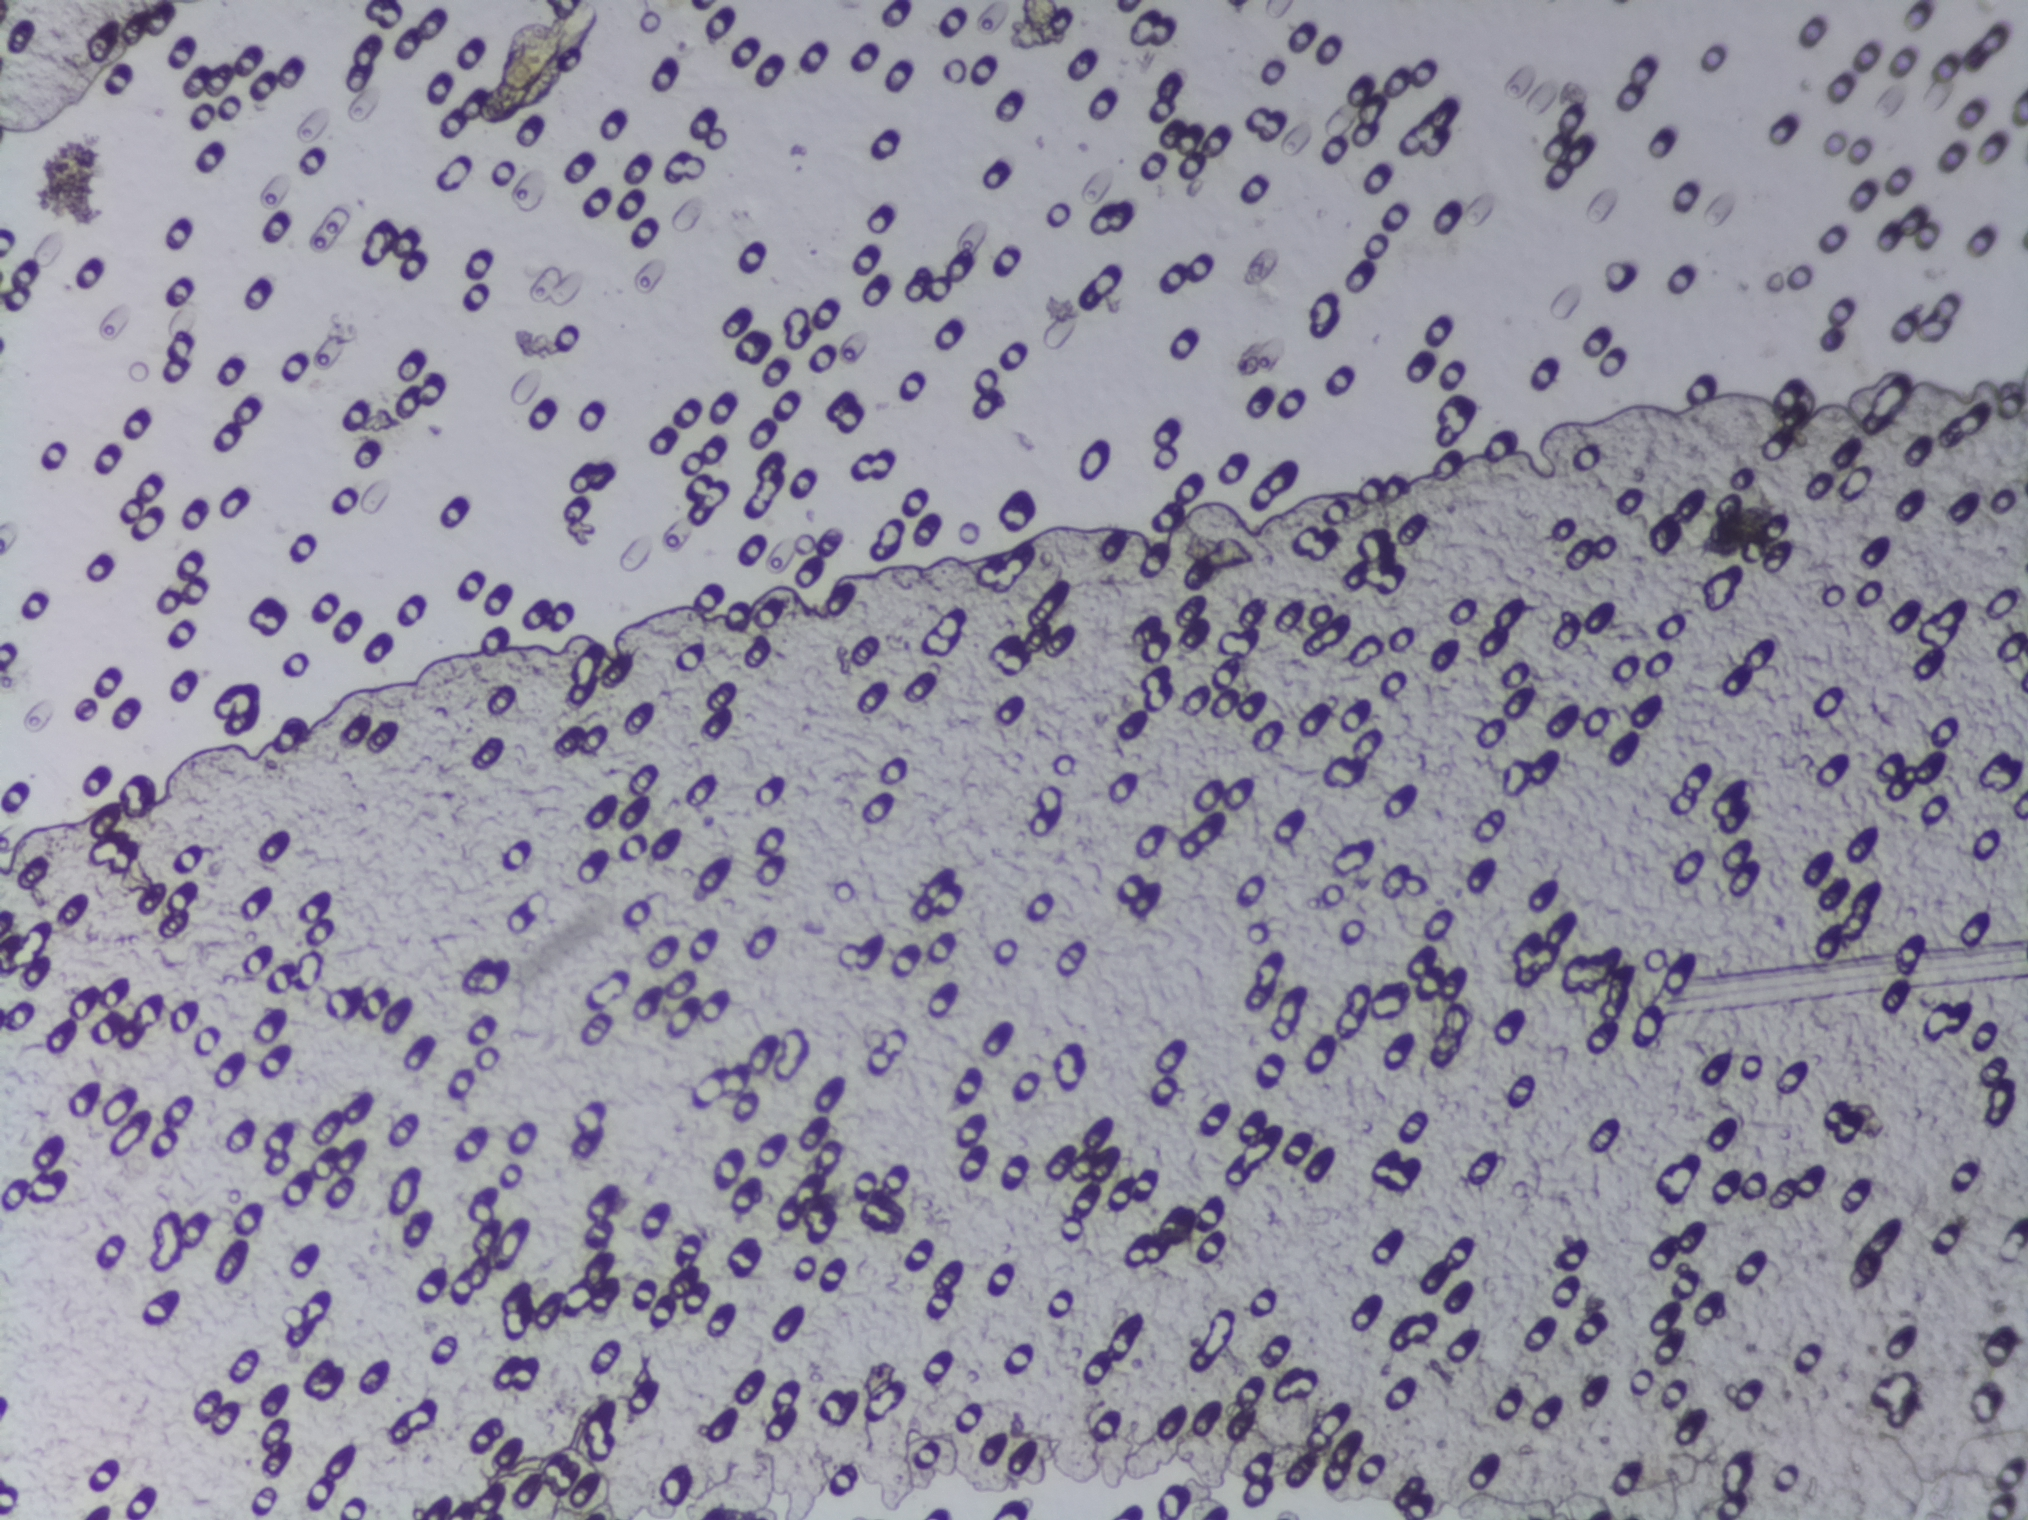
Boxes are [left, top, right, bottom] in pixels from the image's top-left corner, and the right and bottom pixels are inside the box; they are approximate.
No area of this image was outlined as a Schistosoma egg.
Photomicrograph of a urine filtration membrane, 4× objective. The image covers about 1.5 × 1.1 mm of the membrane.